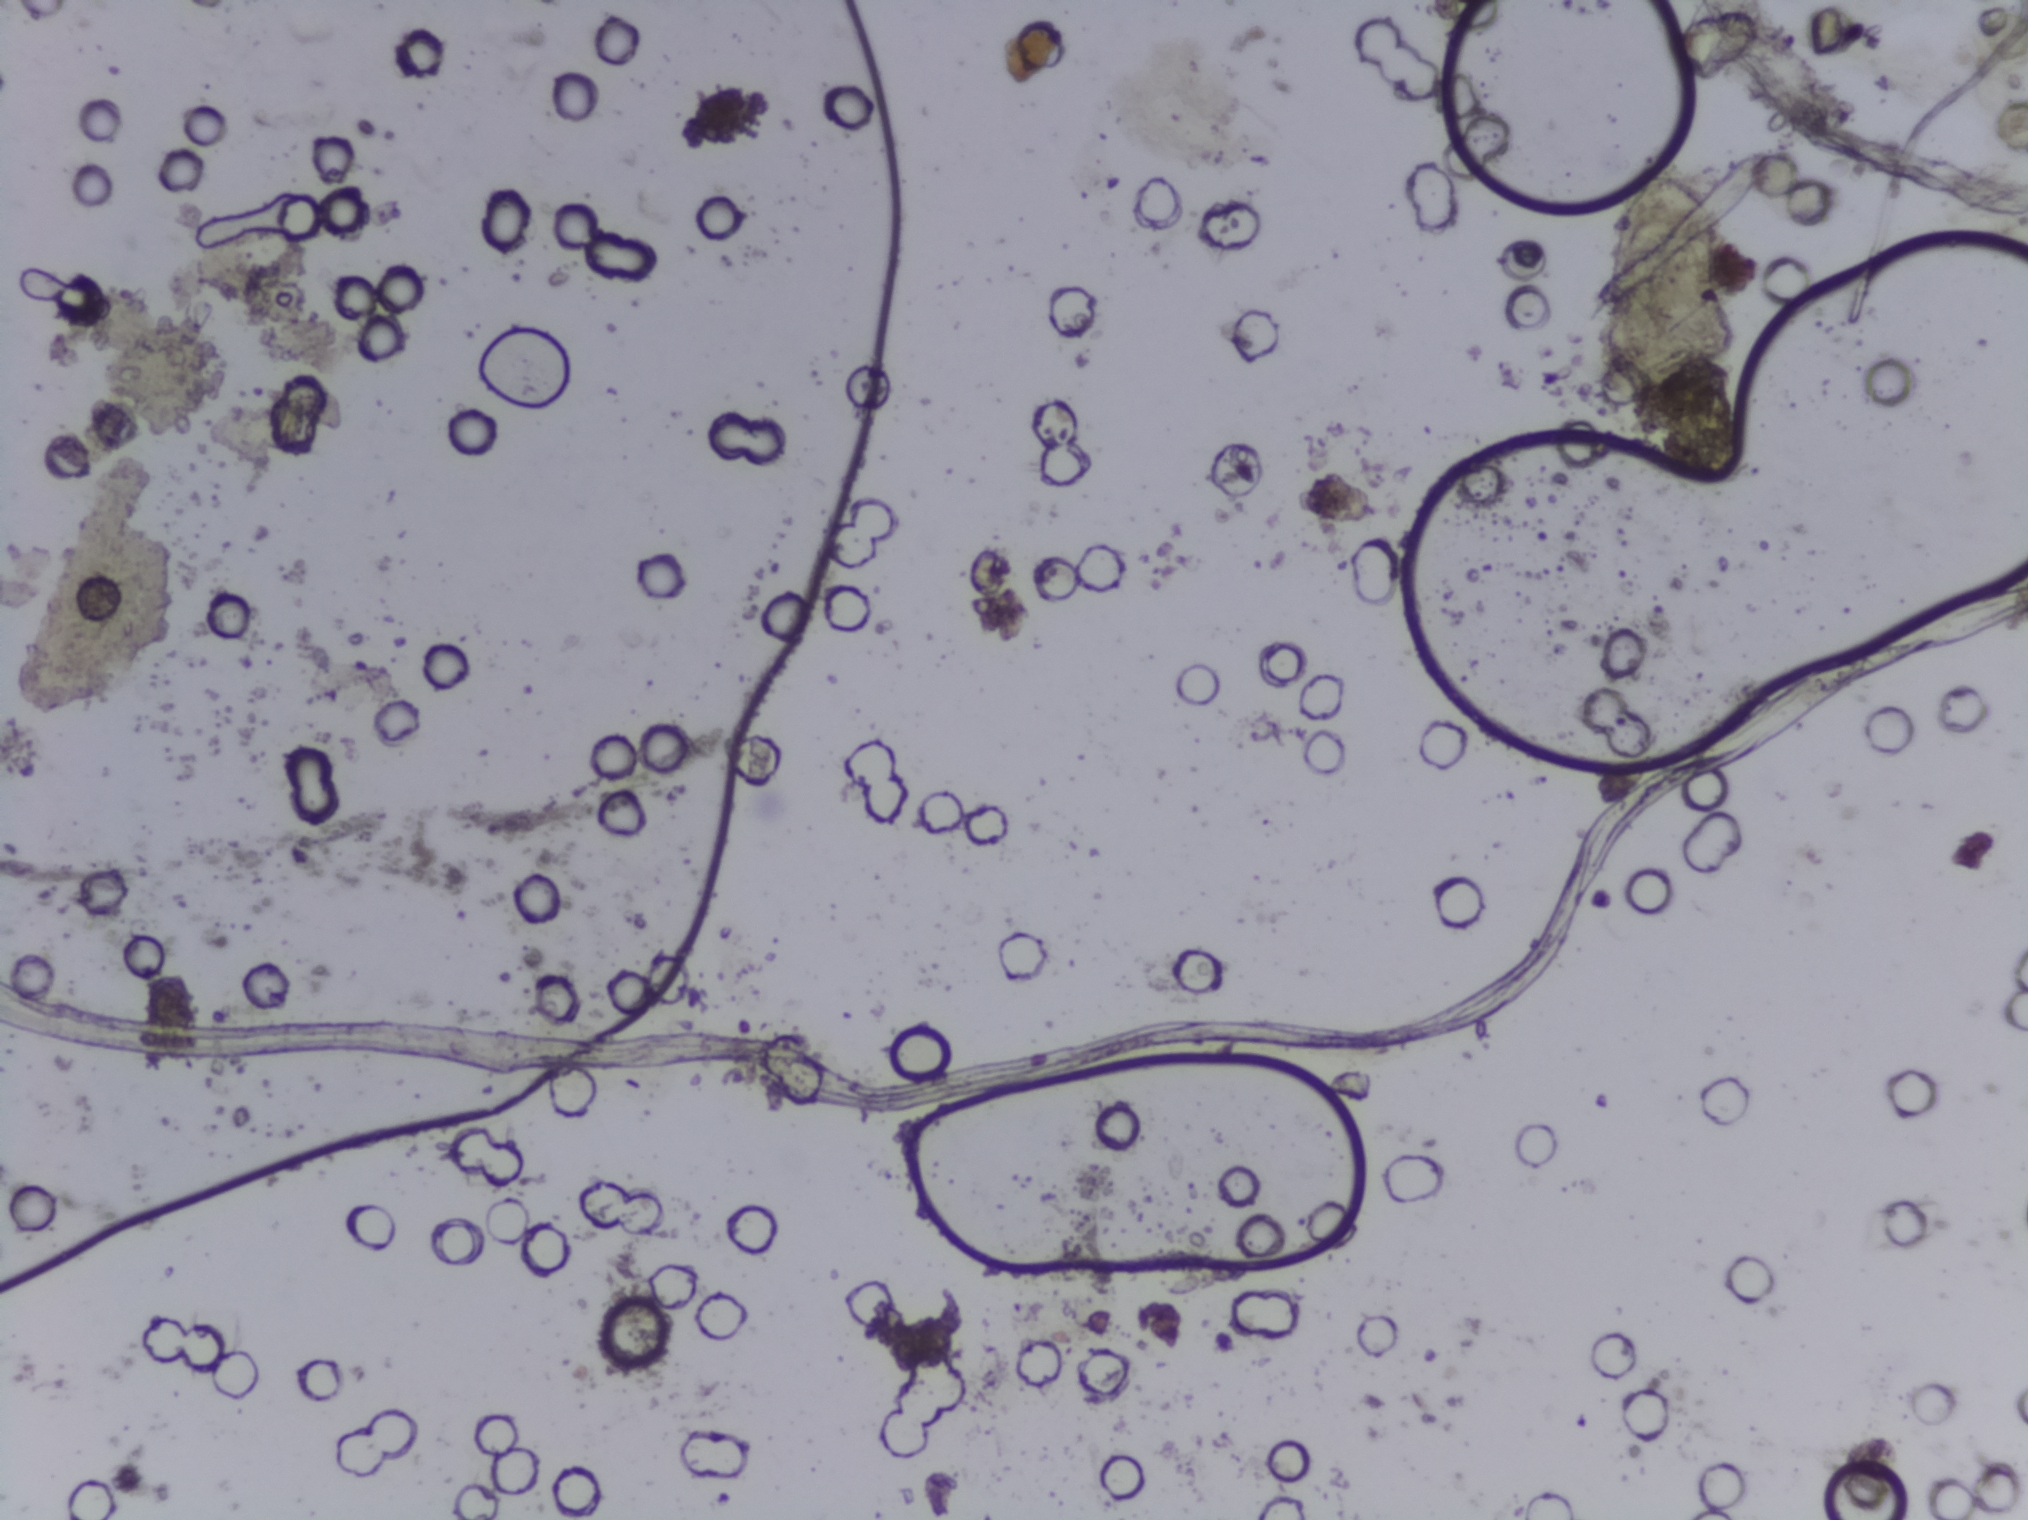
Microscope photograph (4× objective) of a membrane that a urine sample was filtered through.
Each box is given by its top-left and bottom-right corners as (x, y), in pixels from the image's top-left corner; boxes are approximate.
No Schistosoma egg is outlined in this image's expert annotation.